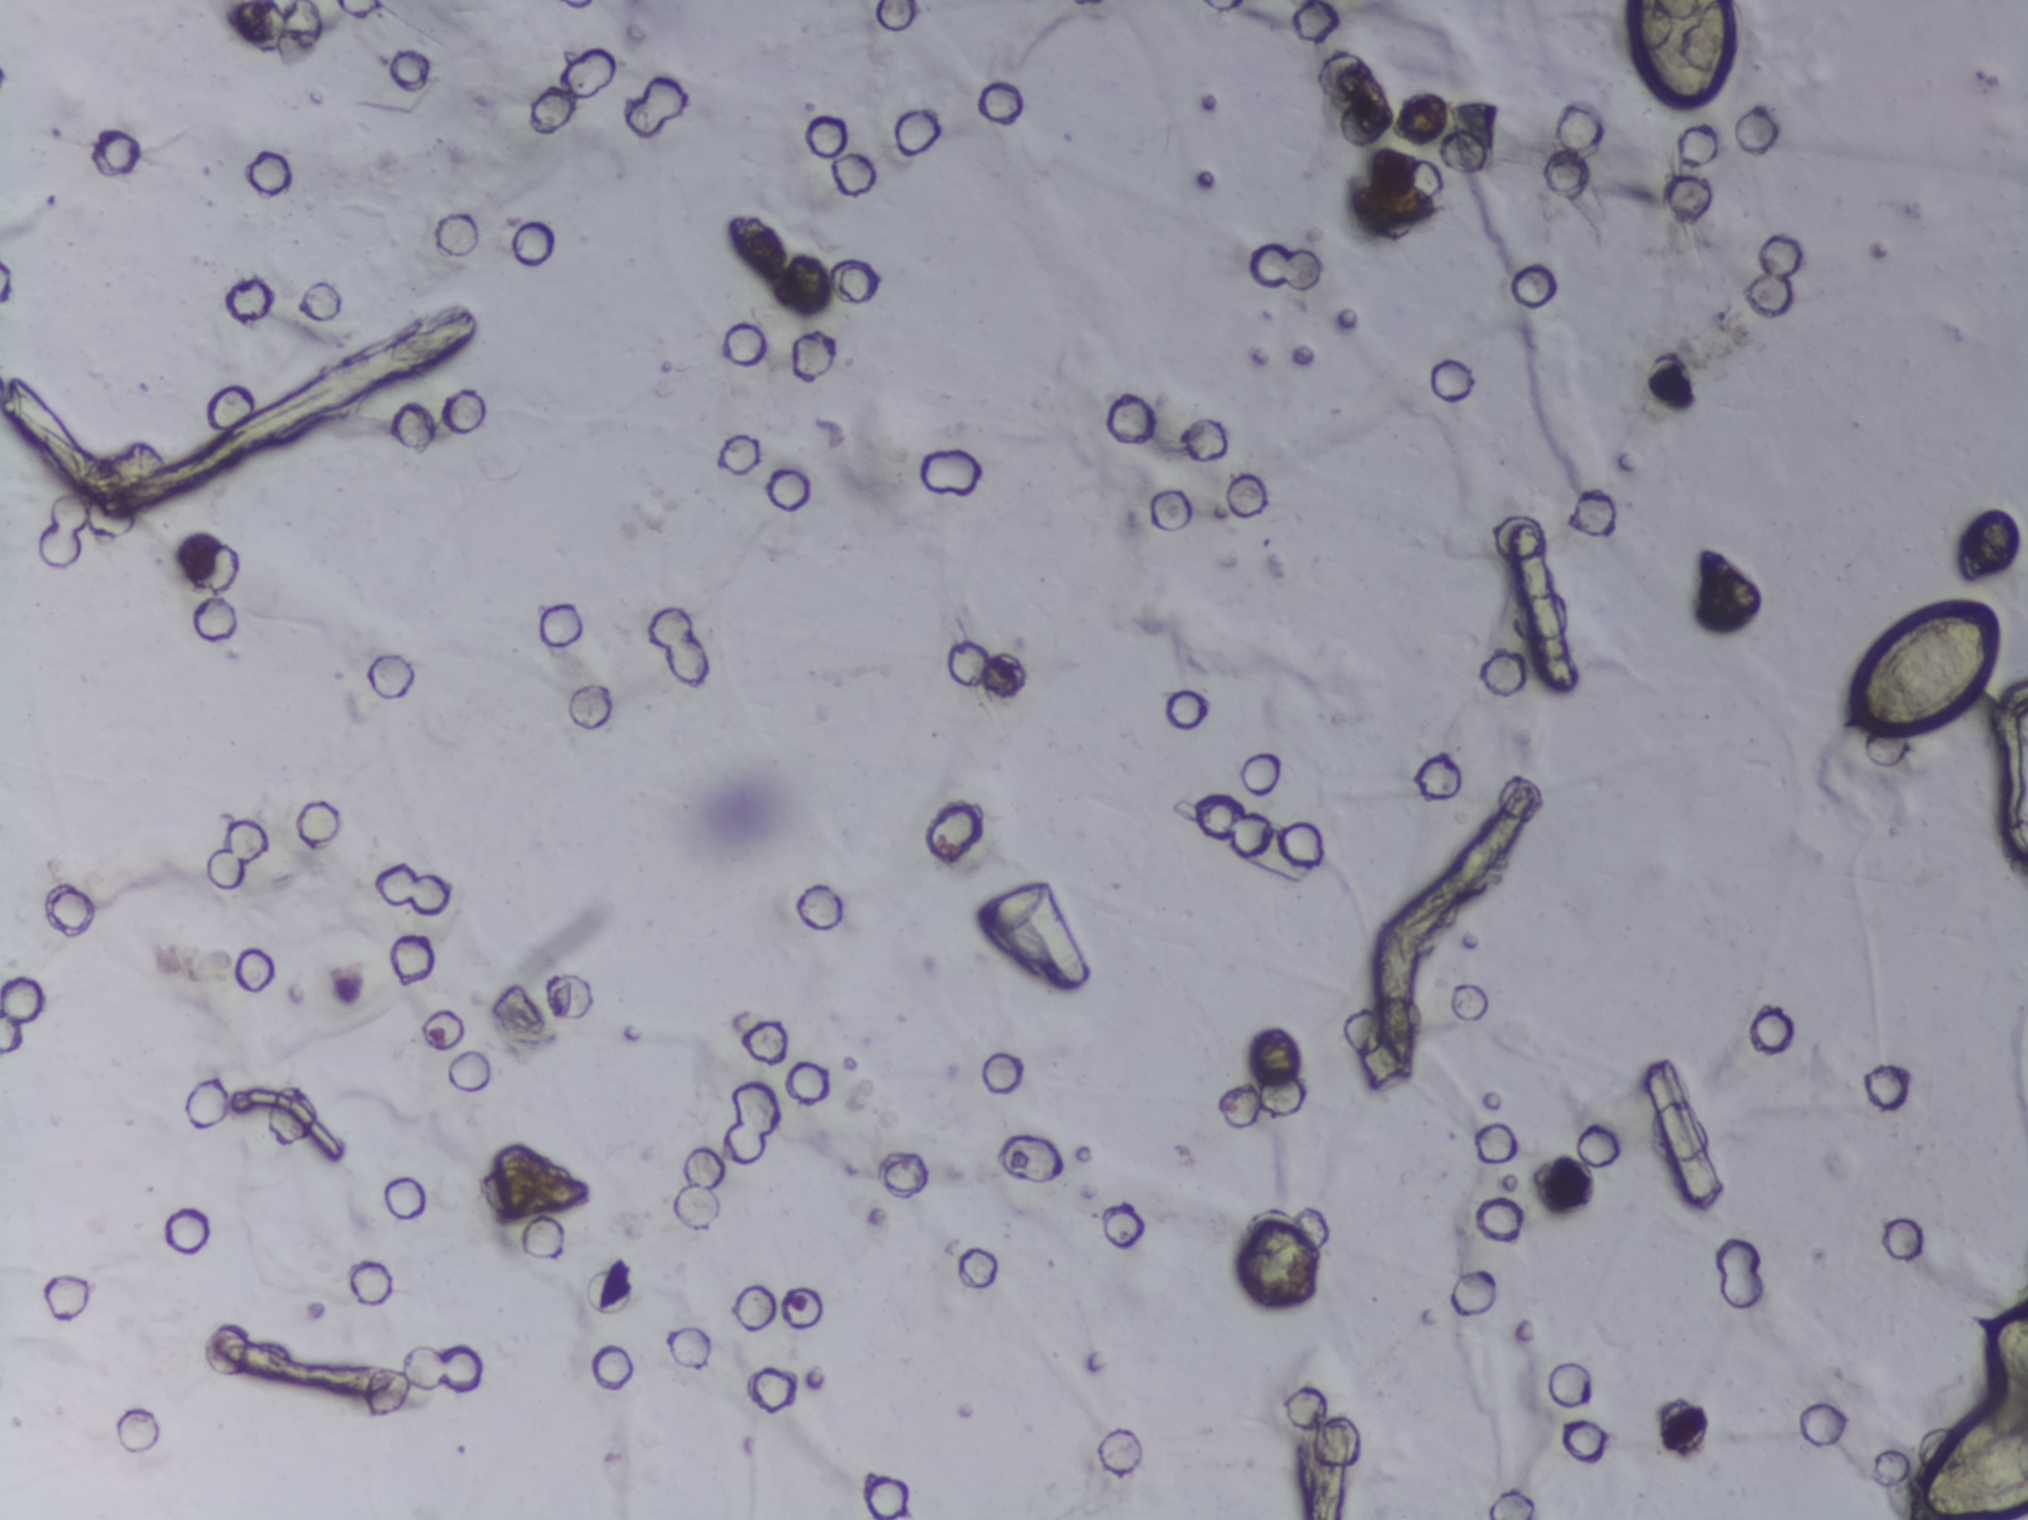
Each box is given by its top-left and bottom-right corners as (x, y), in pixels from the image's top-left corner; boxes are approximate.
Schistosoma eggs are outlined in four areas of this image, listed from left to right: top-left (1621, 0), bottom-right (1740, 109) (reaching the top edge of the frame); top-left (1831, 601), bottom-right (1996, 742); top-left (1922, 1418), bottom-right (2027, 1513) (reaching the right edge of the frame); top-left (1958, 1308), bottom-right (2027, 1387) (reaching the right edge of the frame). A single outlined area may contain several eggs.
One field of view of a urine filter membrane, 4× objective, 2028 × 1520 pixels.